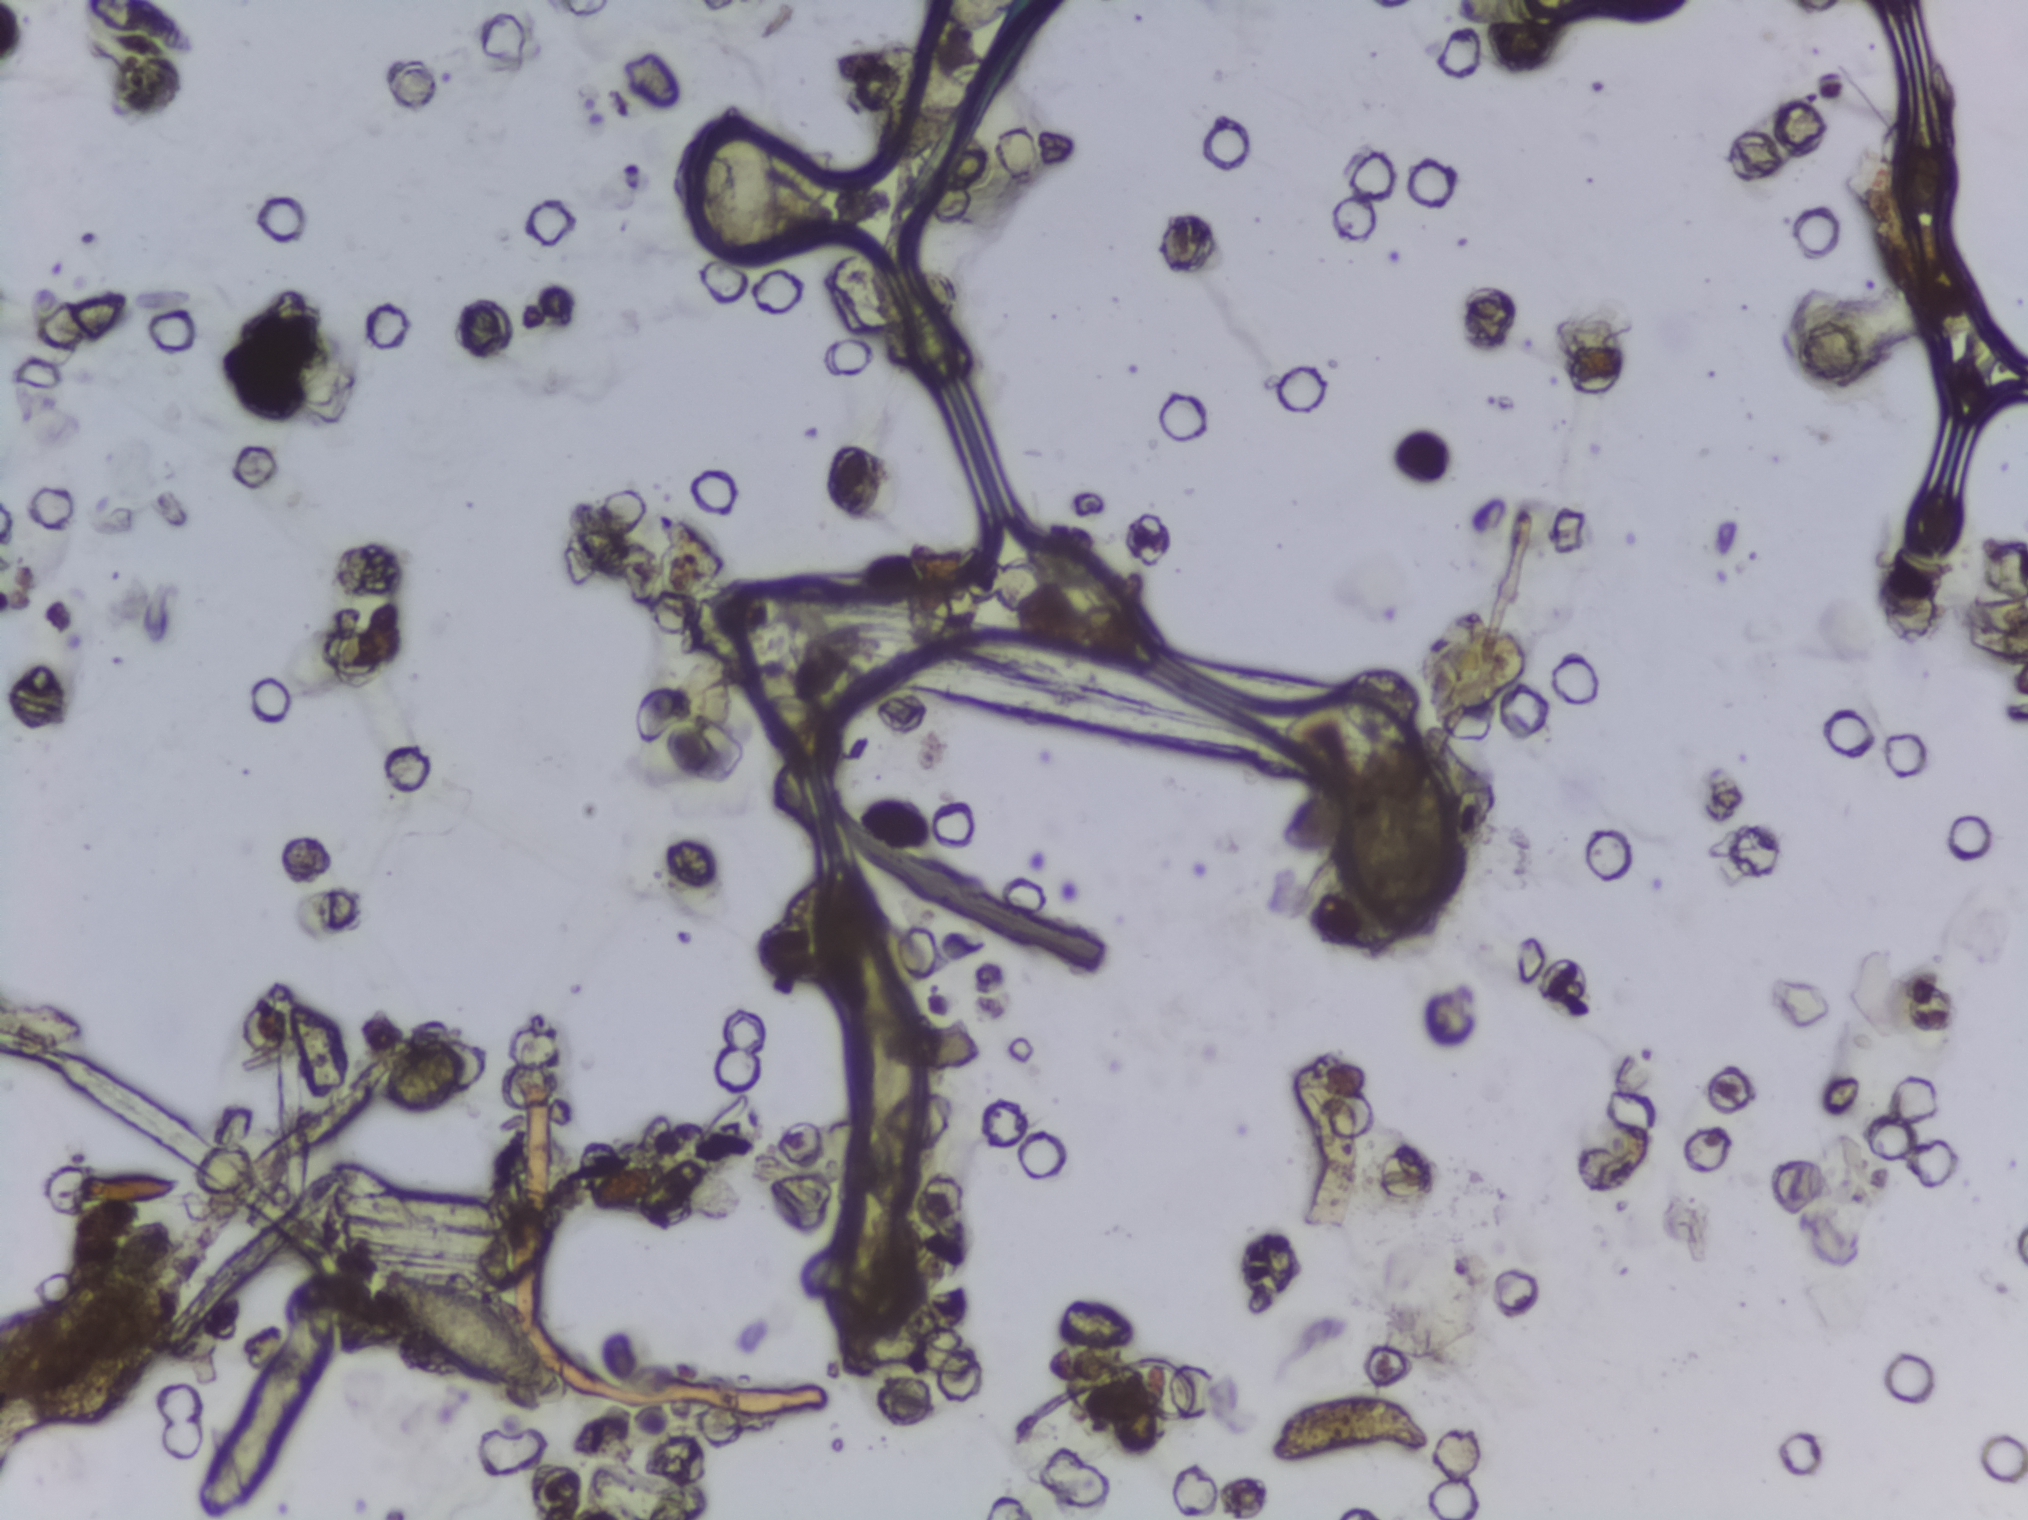
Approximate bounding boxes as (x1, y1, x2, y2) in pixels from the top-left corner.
Schistosoma eggs are outlined in the expert annotation at (385, 1260, 567, 1398). A single outlined area may contain several eggs.
One field of view of a urine filter membrane, 4× objective, 2028 × 1520 pixels.